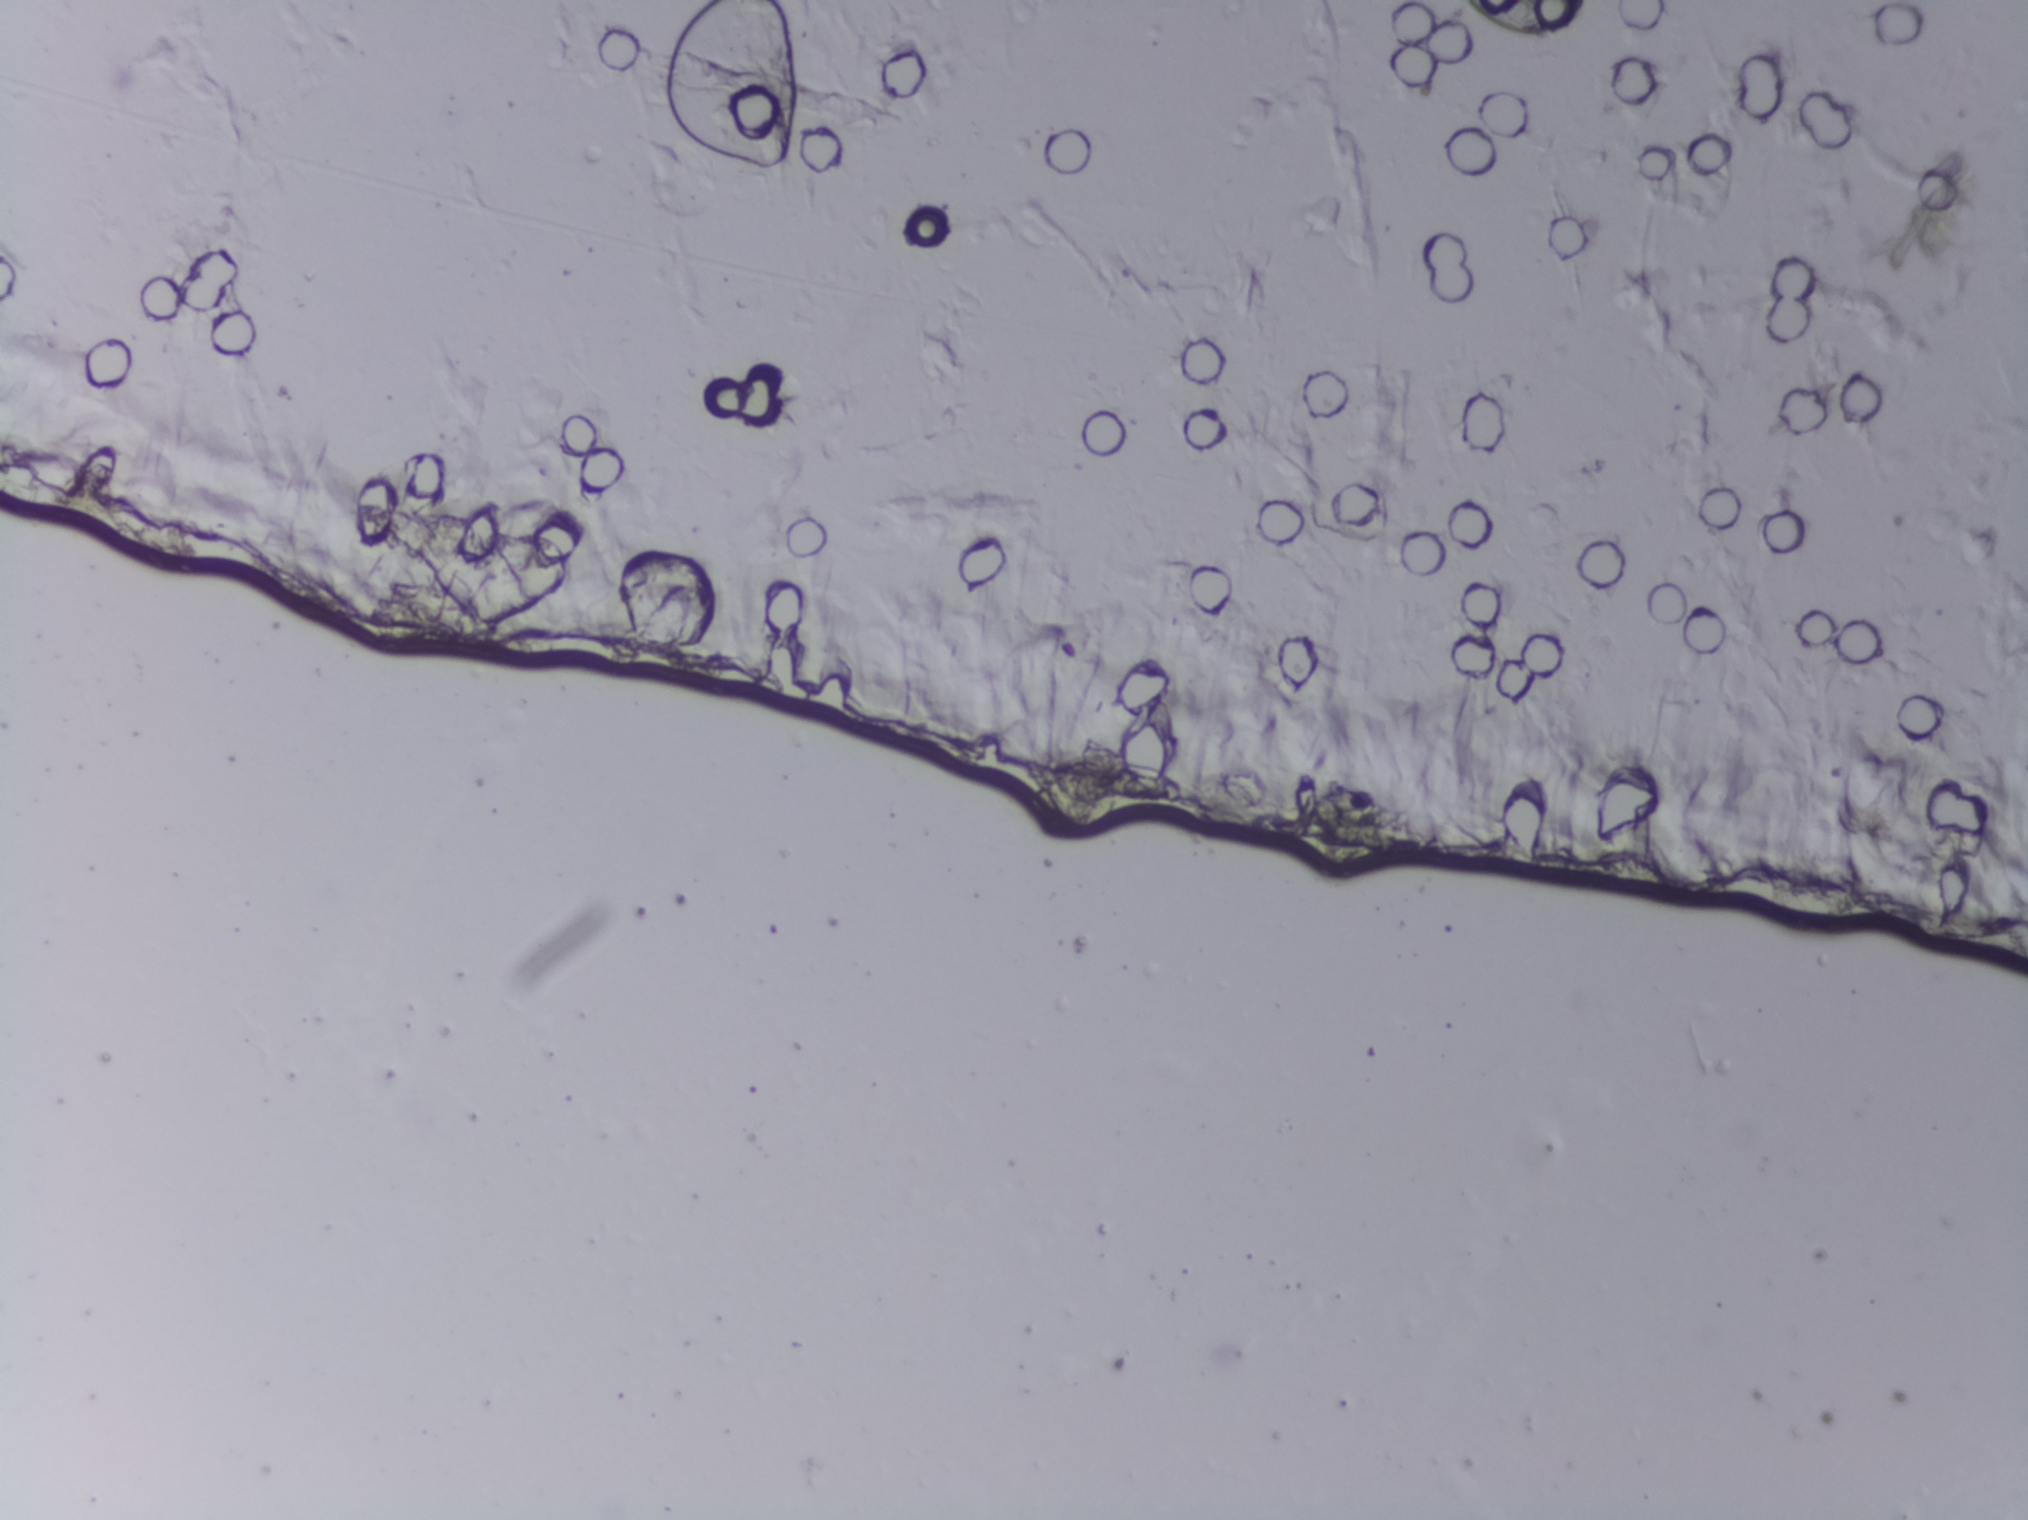
Urine filter membrane photographed through a 4× microscope objective. The image covers about 1.5 × 1.1 mm of the membrane.
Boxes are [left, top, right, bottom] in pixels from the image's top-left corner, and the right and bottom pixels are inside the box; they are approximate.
No Schistosoma egg is outlined in this image's expert annotation.